Photomicrograph of a urine filtration membrane, 4× objective.
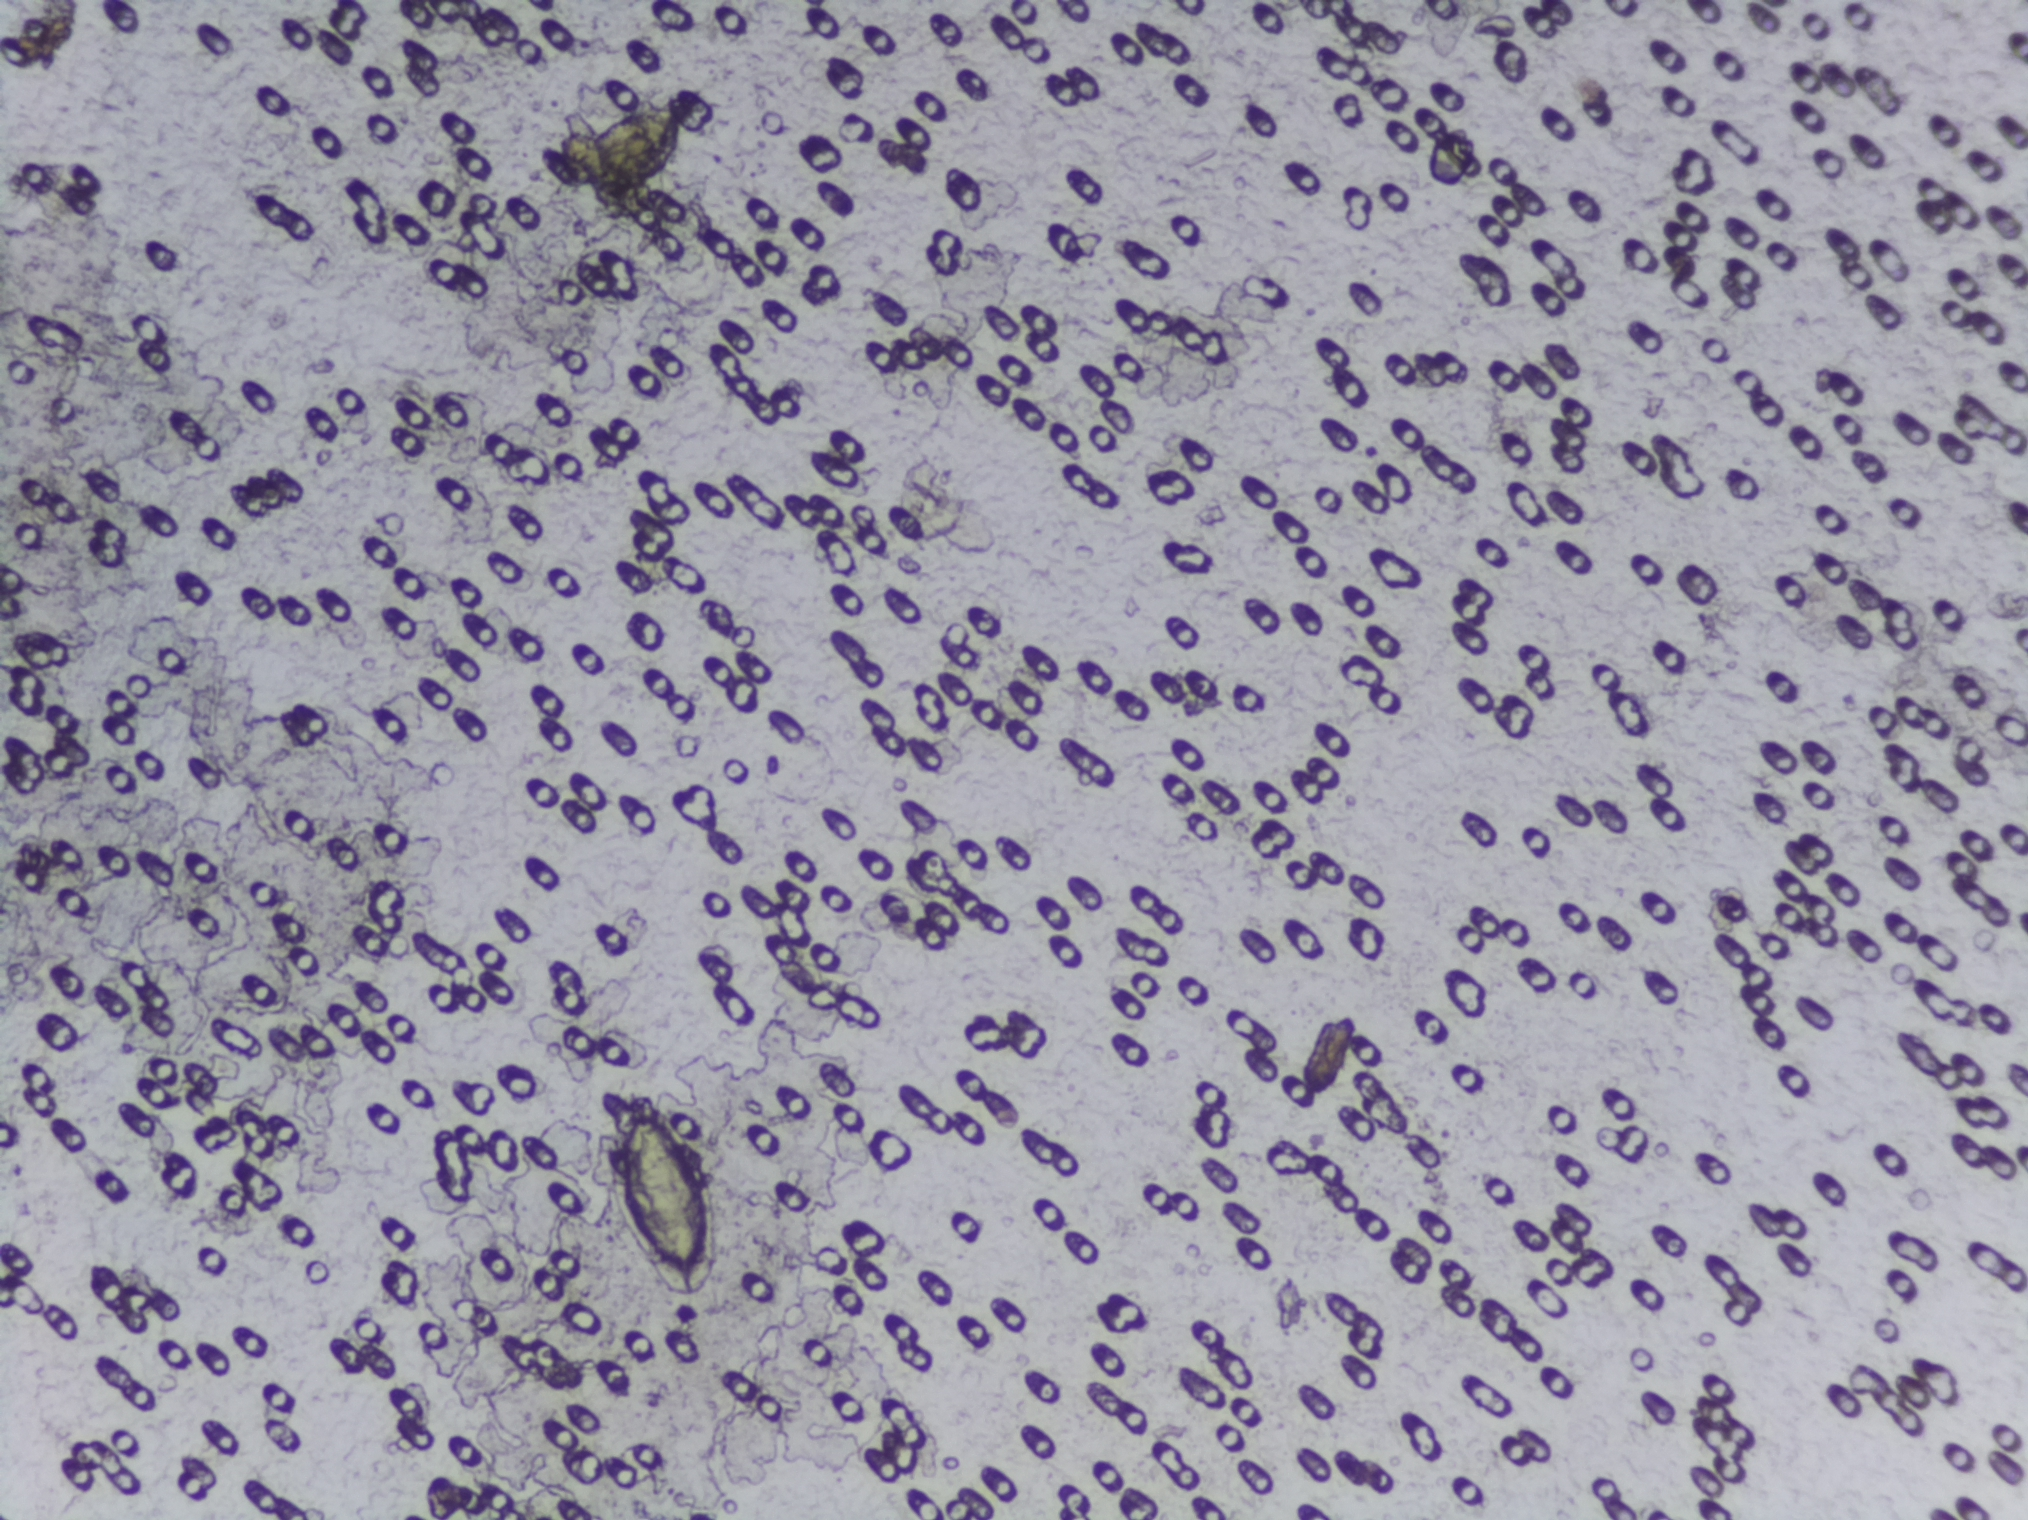
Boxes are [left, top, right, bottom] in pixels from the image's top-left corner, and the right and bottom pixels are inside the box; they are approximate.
{"schistosoma_egg_areas_xyxy_px": [[577, 96, 693, 205], [607, 1079, 734, 1300]]}
Eggs that touch can end up inside the same outlined area.